Photograph from an automated digital microscope: urine filter membrane, 4× objective.
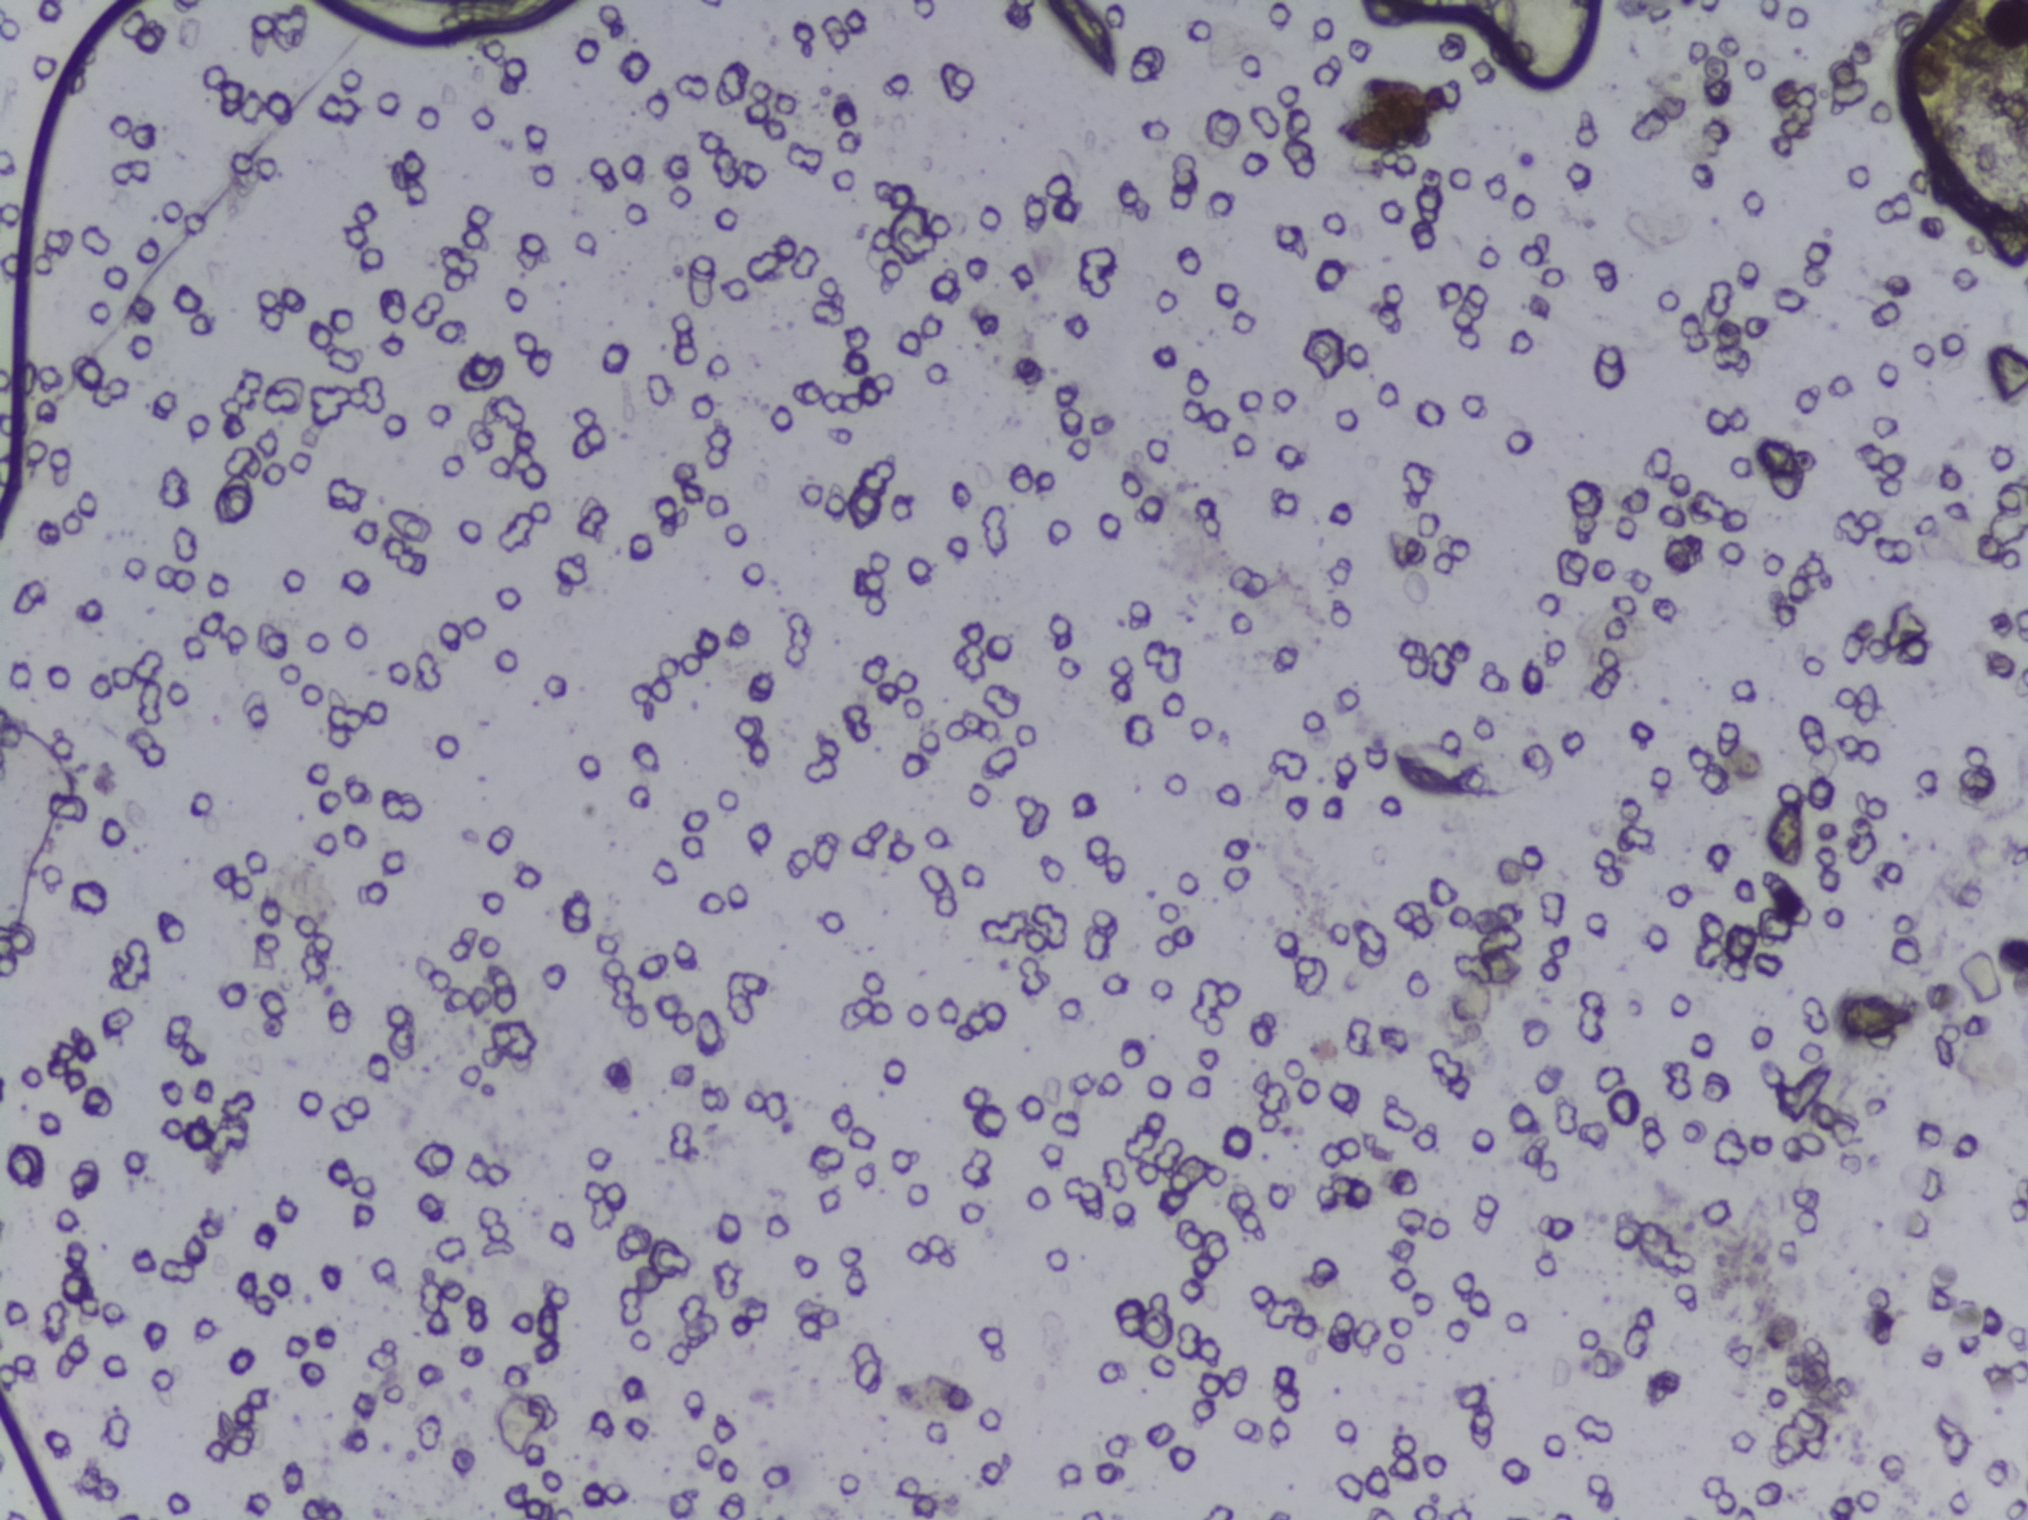
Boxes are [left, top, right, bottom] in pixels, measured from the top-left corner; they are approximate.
Schistosoma eggs are outlined in the expert annotation at [1500, 0, 1590, 84] (reaching the top edge of the frame). A single outlined area may contain several eggs.